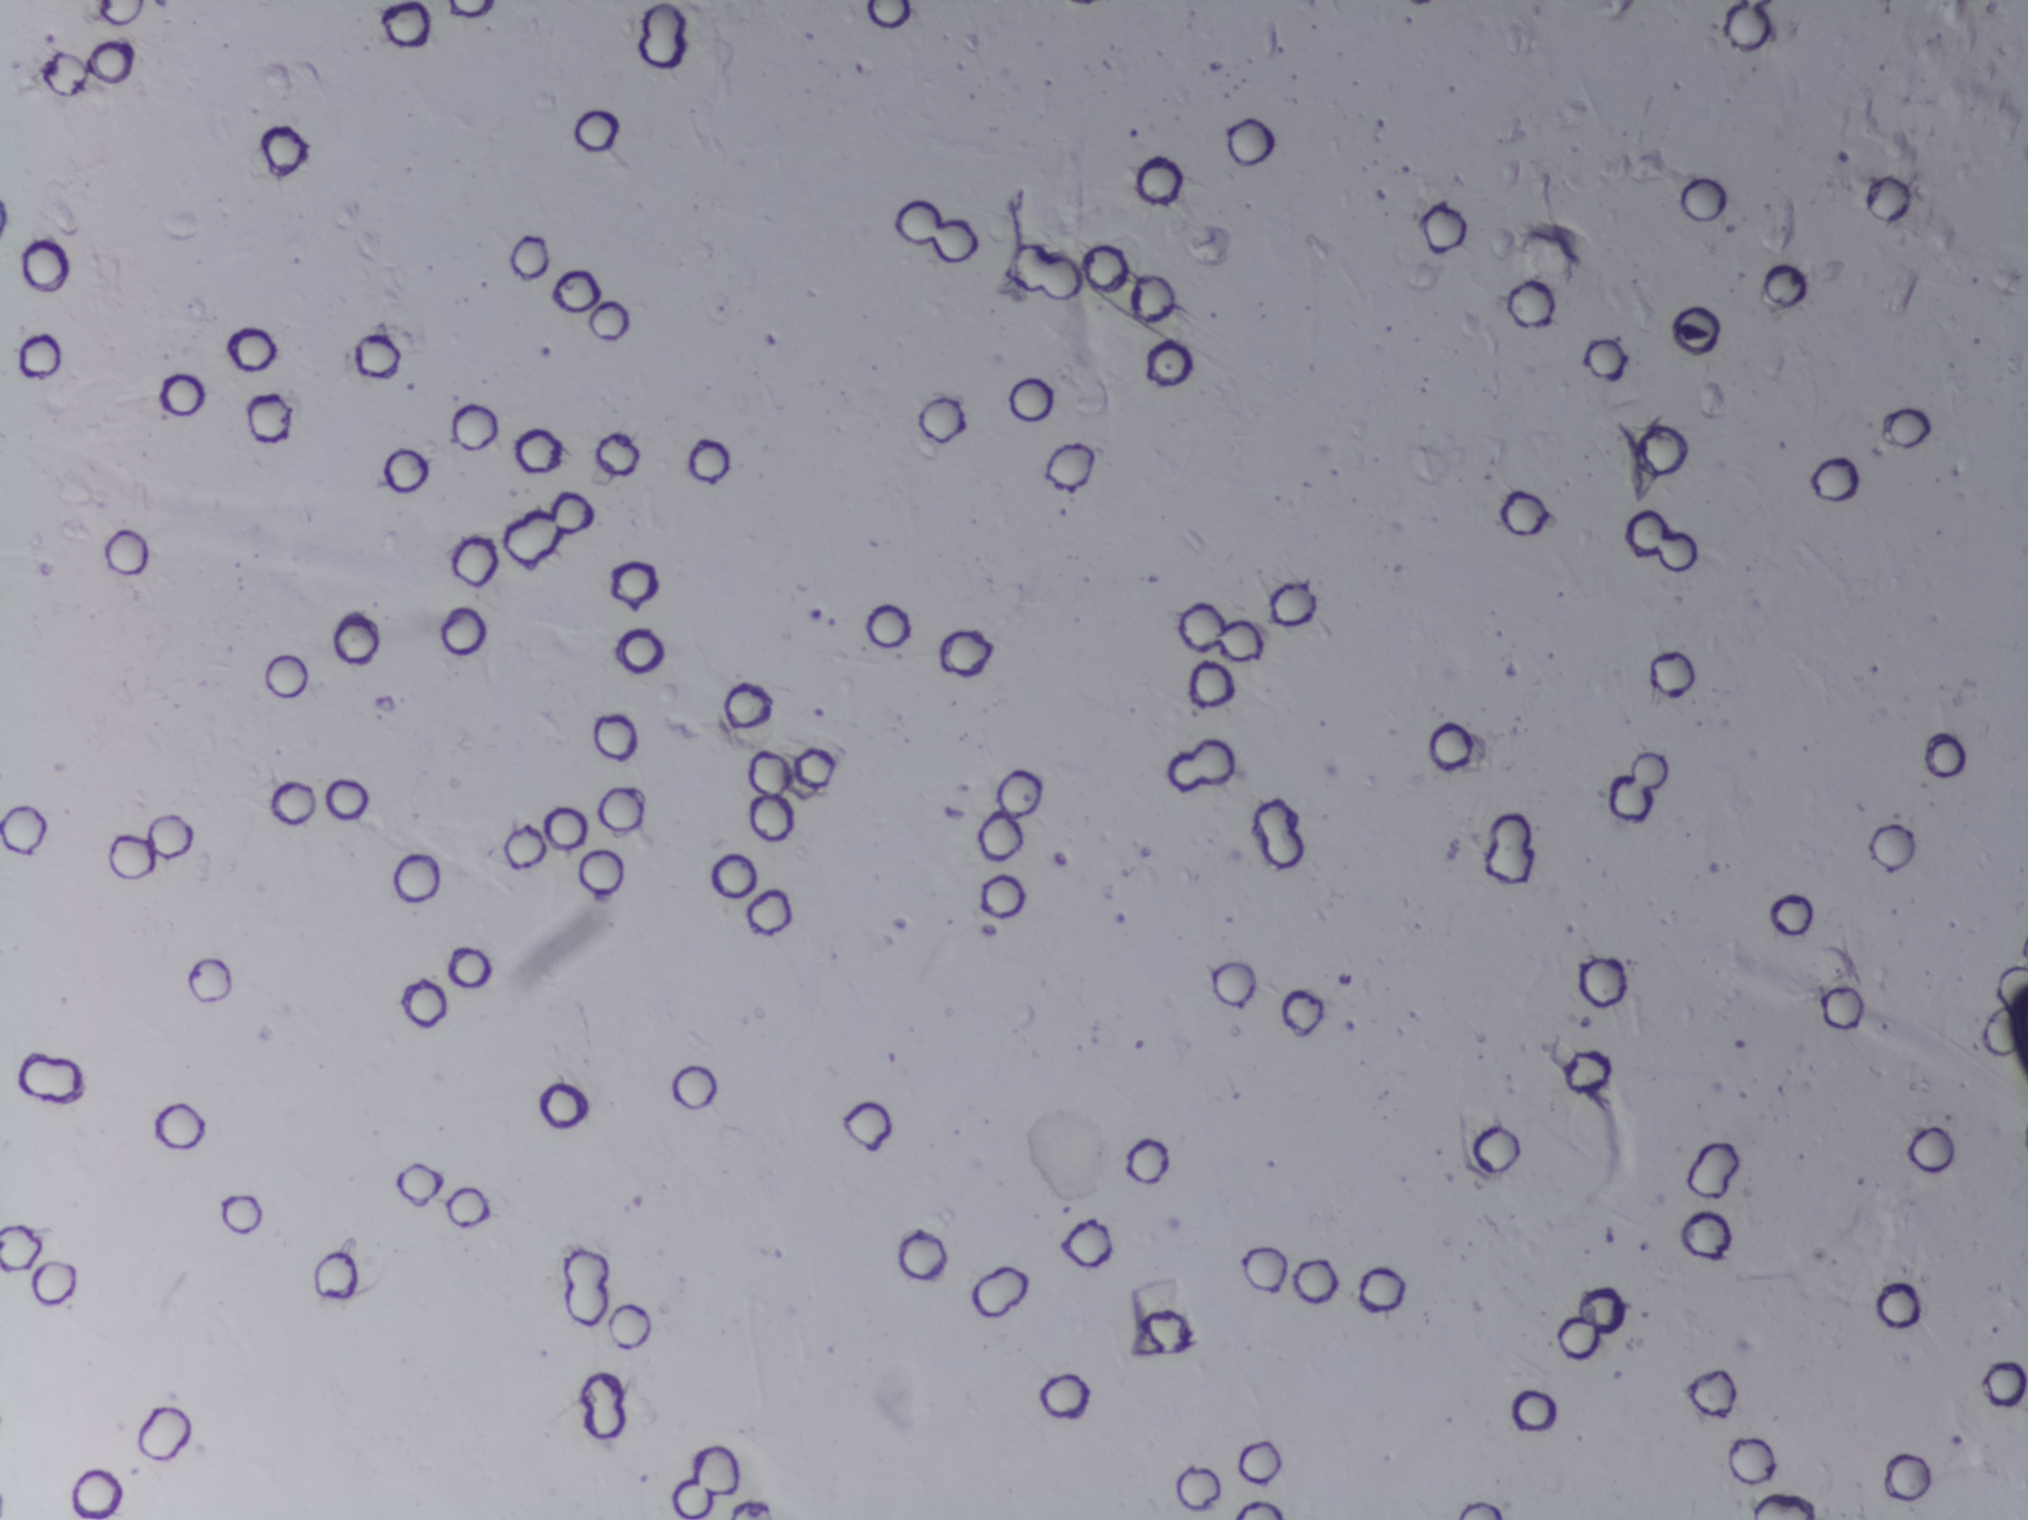
Photomicrograph of a urine filtration membrane, 4× objective.
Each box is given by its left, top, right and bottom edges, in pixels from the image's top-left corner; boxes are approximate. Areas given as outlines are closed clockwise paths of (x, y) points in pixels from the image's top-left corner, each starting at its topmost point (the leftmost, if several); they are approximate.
The expert annotation outlines no Schistosoma egg in this image.